One field of view of a urine filter membrane, 4× objective, 2028 × 1520 pixels.
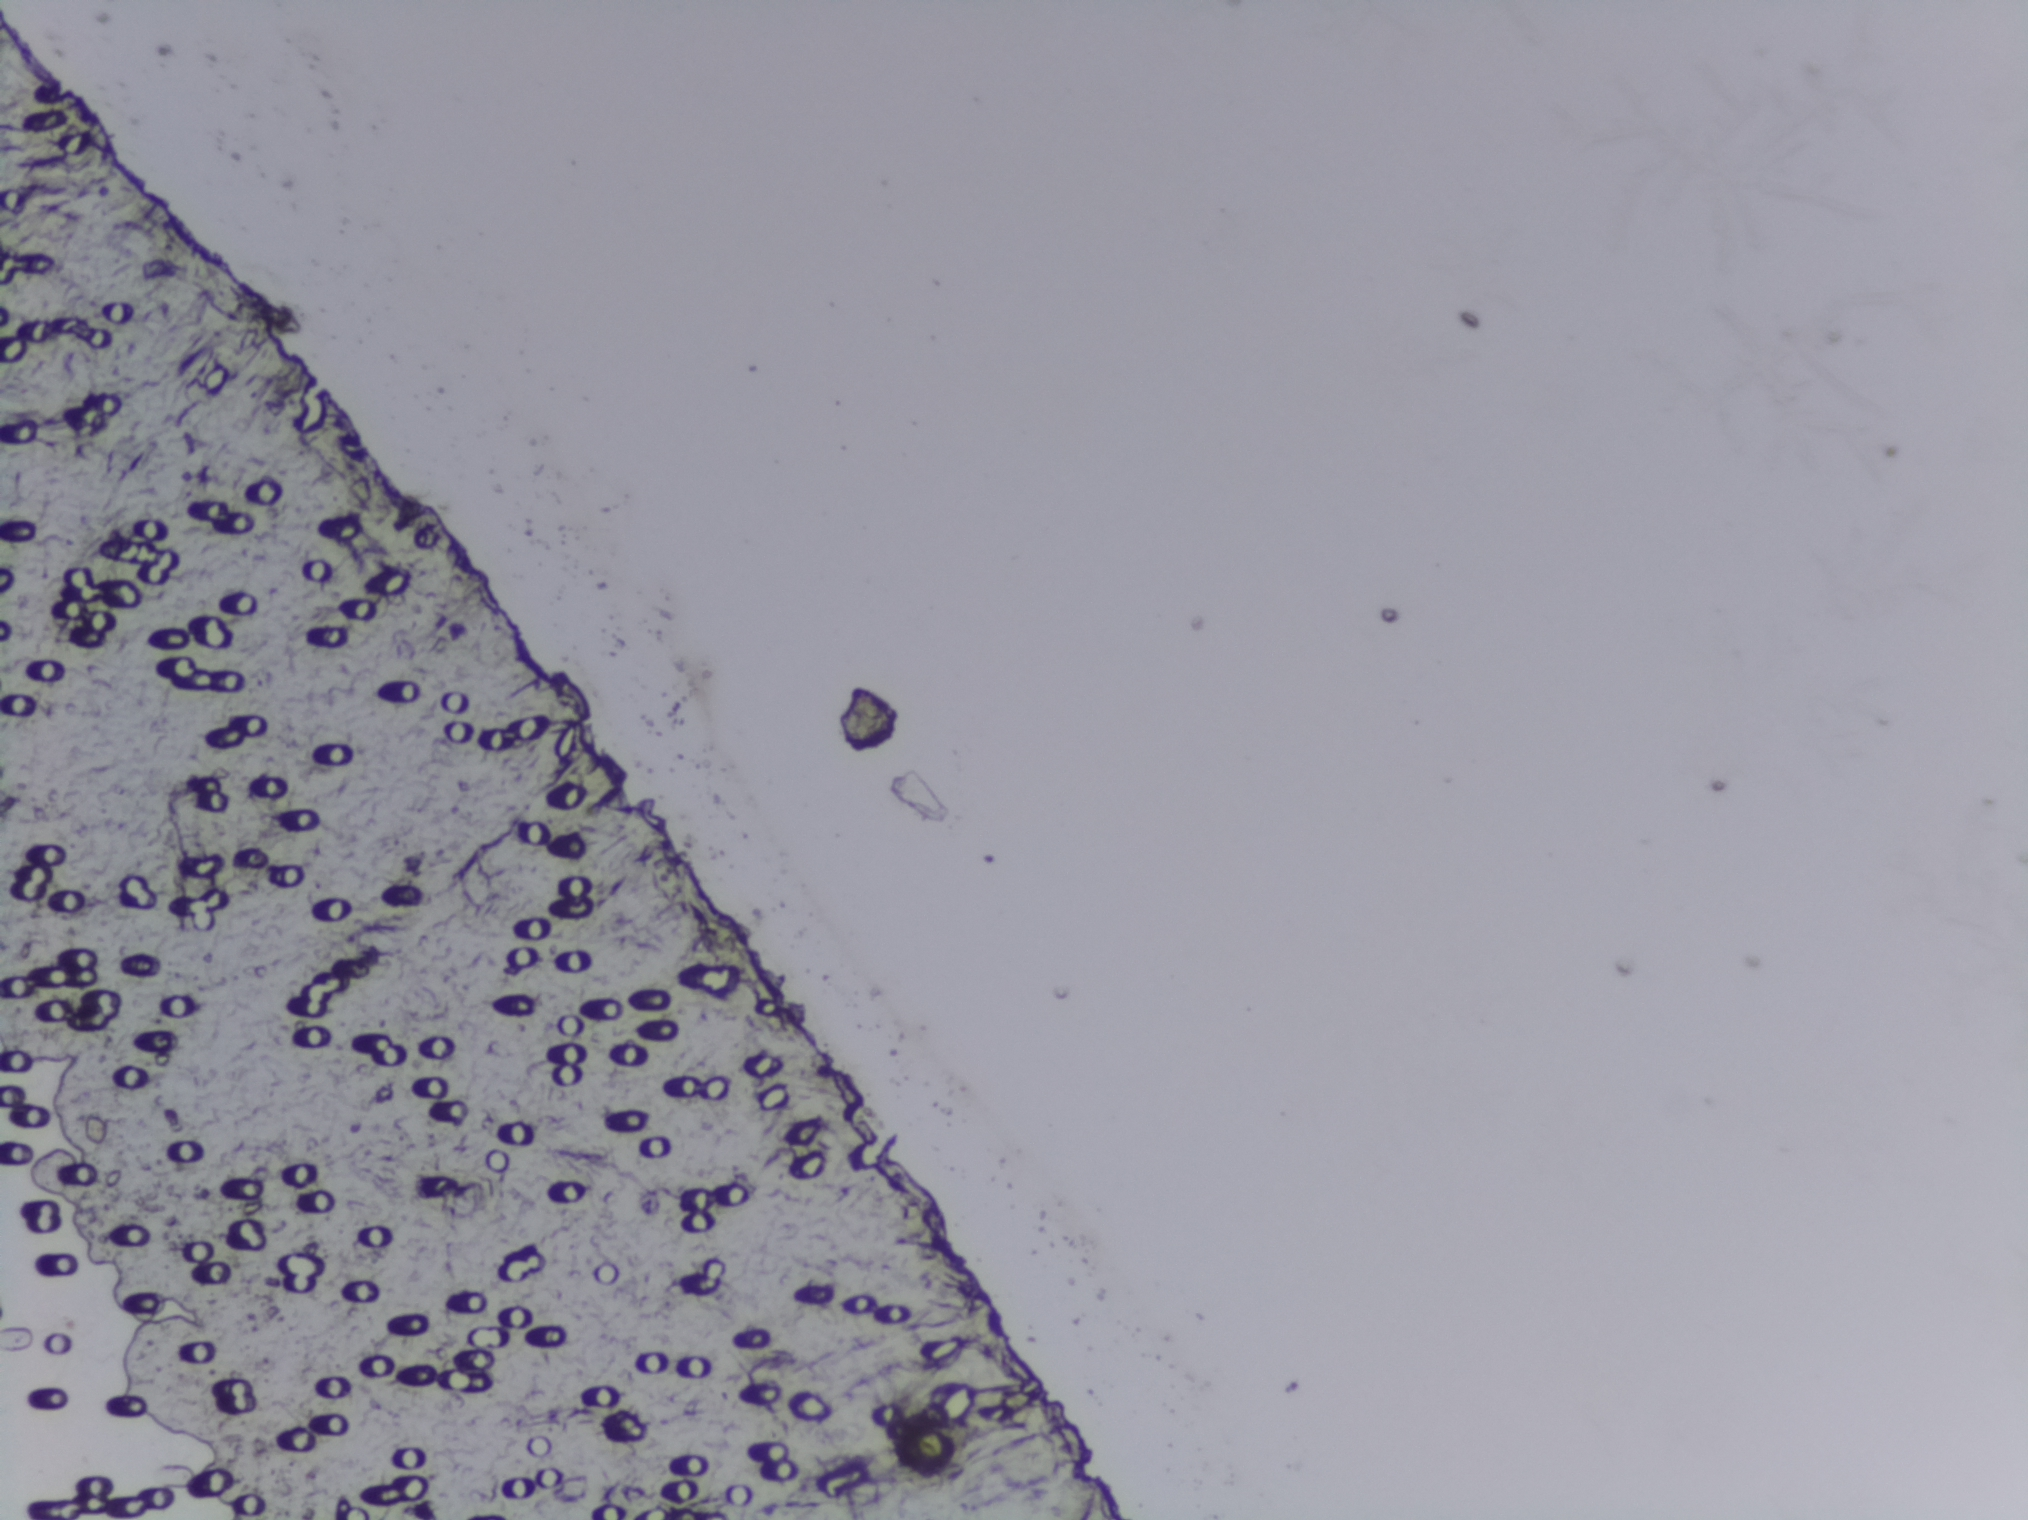
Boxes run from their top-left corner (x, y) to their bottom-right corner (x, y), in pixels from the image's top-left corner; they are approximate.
The expert annotation marks no Schistosoma egg in this field of view.